Microscope photograph (4× objective) of a membrane that a urine sample was filtered through. The field of view is about 1.5 mm × 1.1 mm.
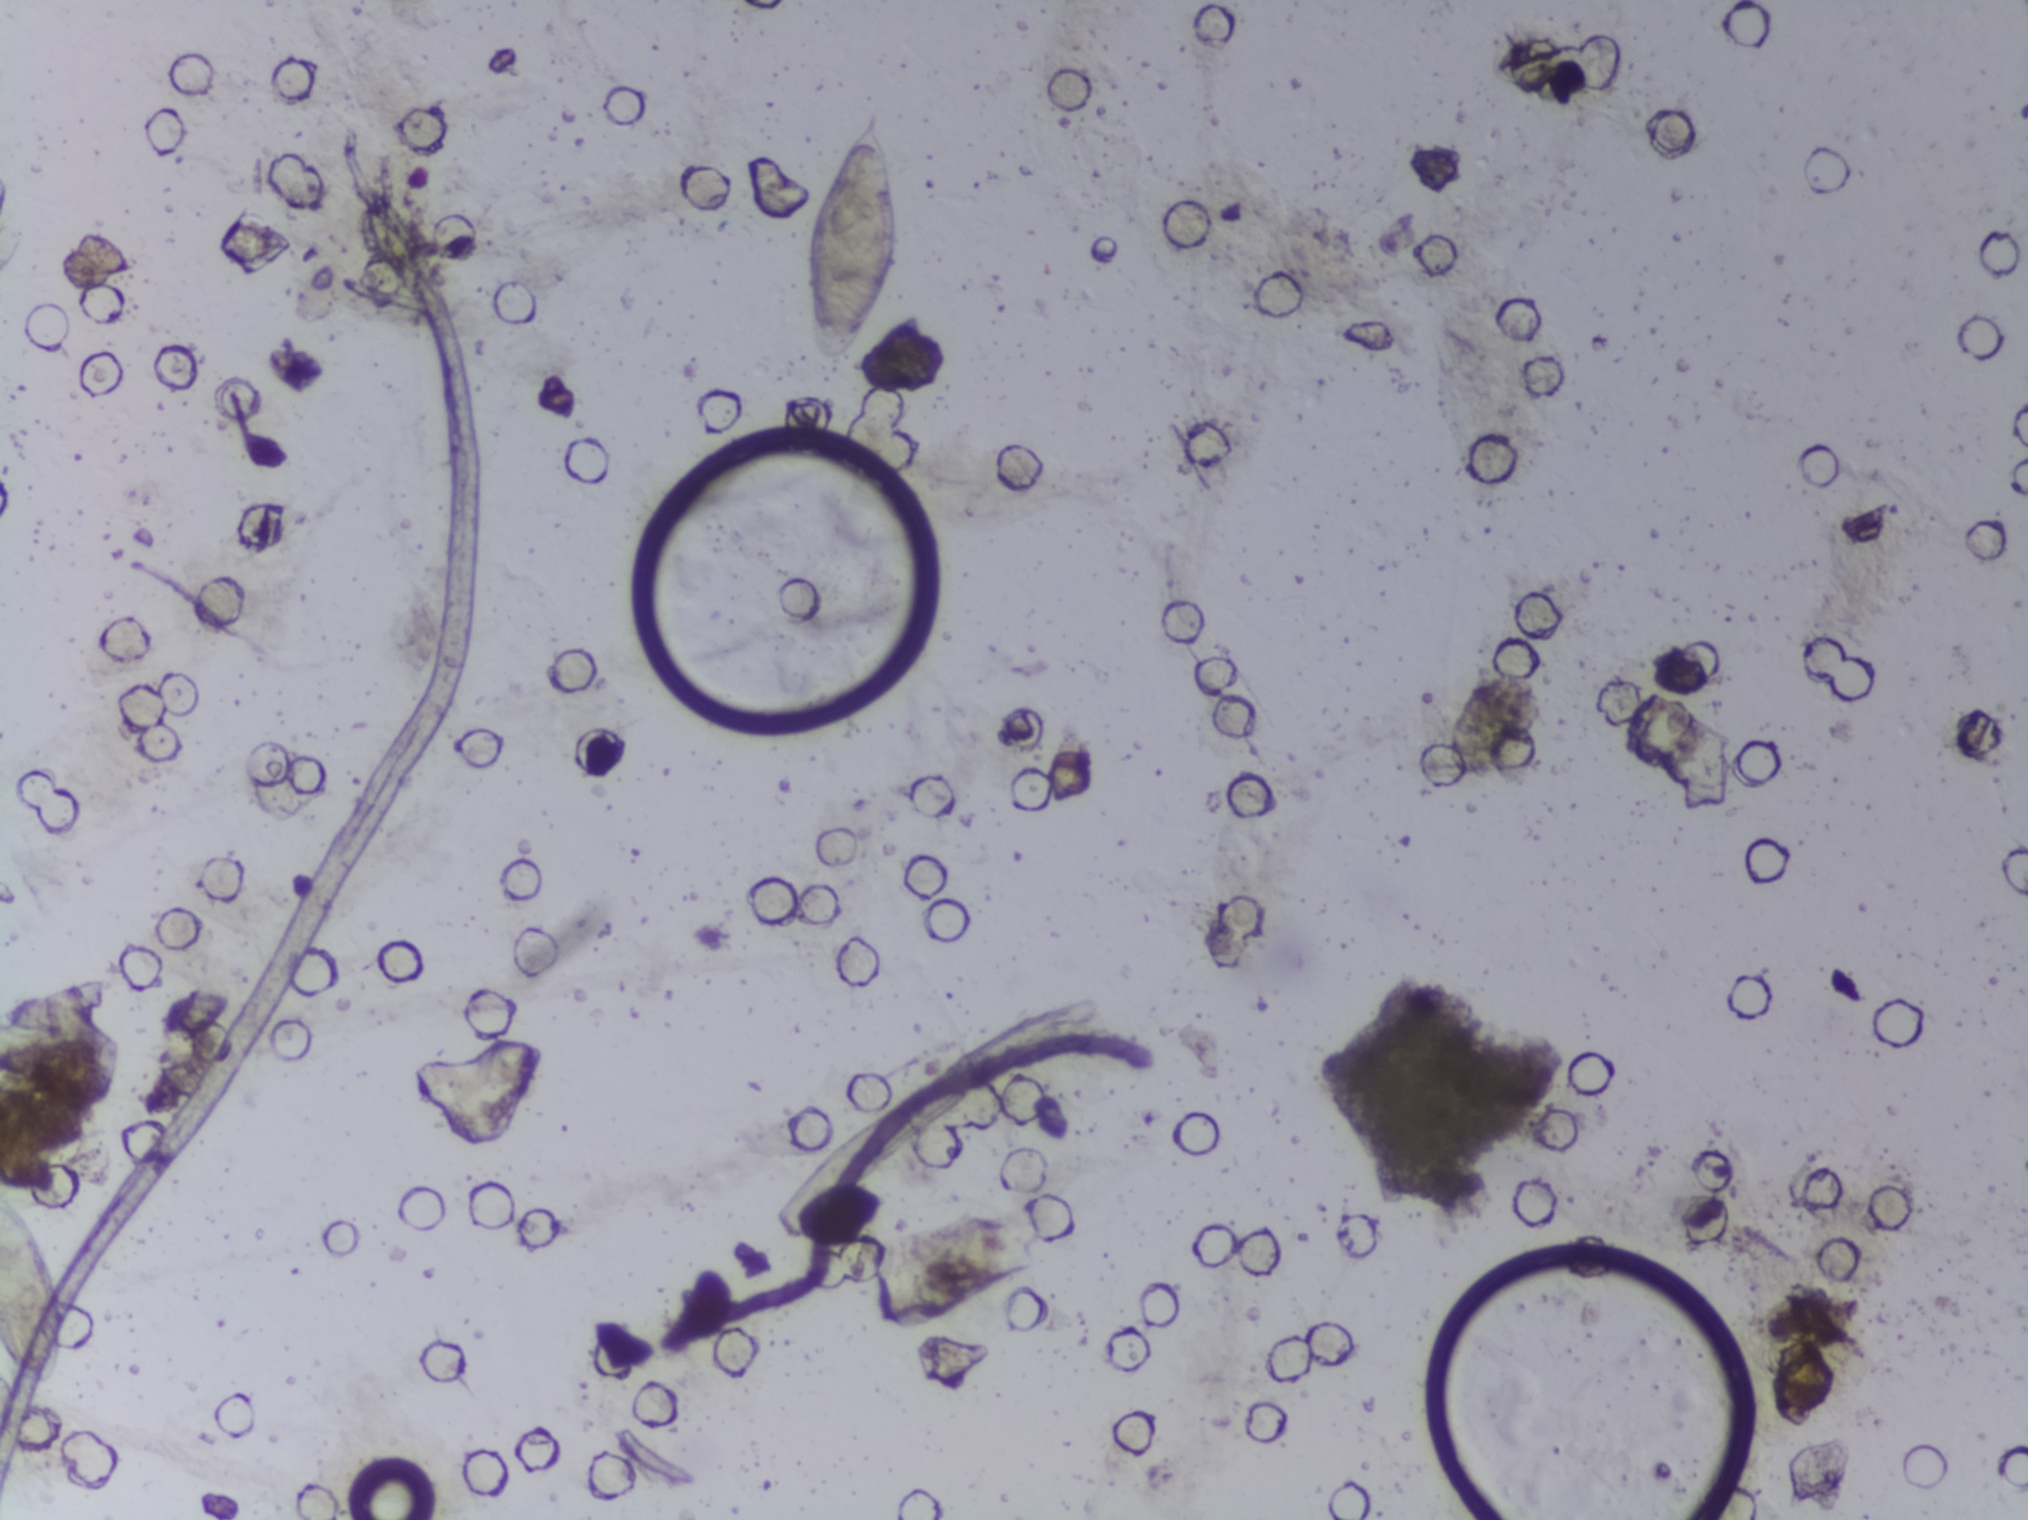
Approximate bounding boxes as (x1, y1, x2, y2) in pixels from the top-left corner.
Schistosoma eggs, outlined areas: (0, 1177, 69, 1395) (reaching the left edge of the frame); (799, 105, 901, 362). A single outlined area may contain several eggs.